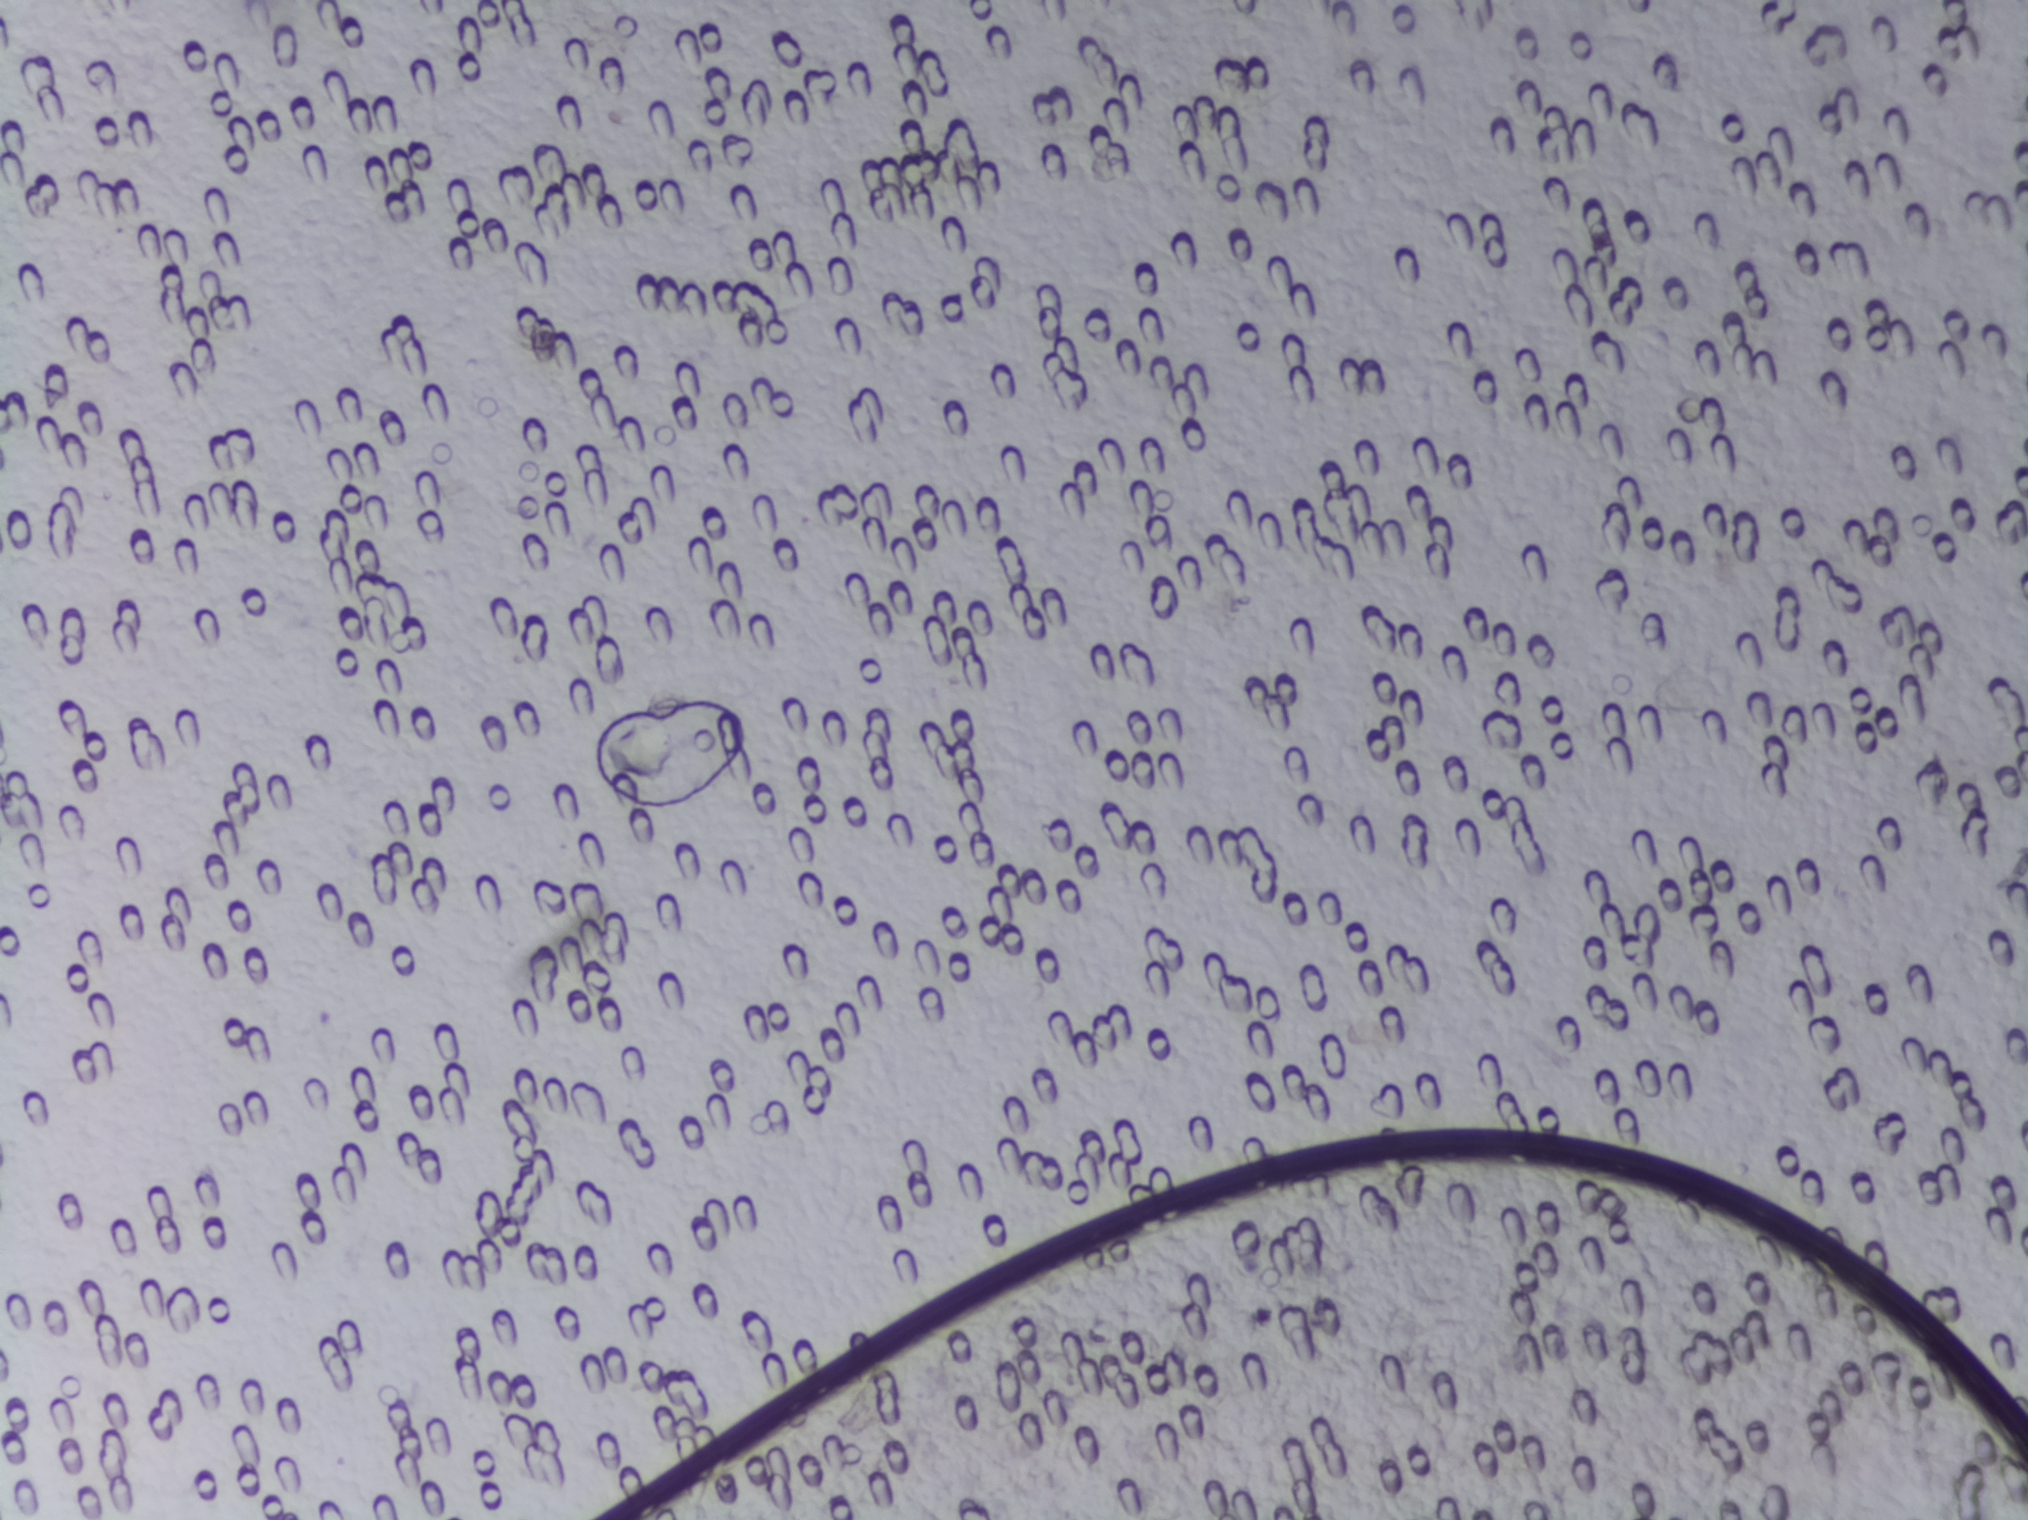
One field of view of a urine filter membrane, 4× objective, 2028 × 1520 pixels.
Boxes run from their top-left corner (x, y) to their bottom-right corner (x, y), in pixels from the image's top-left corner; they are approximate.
No Schistosoma egg is outlined in this image's expert annotation.